Photograph from an automated digital microscope: urine filter membrane, 4× objective.
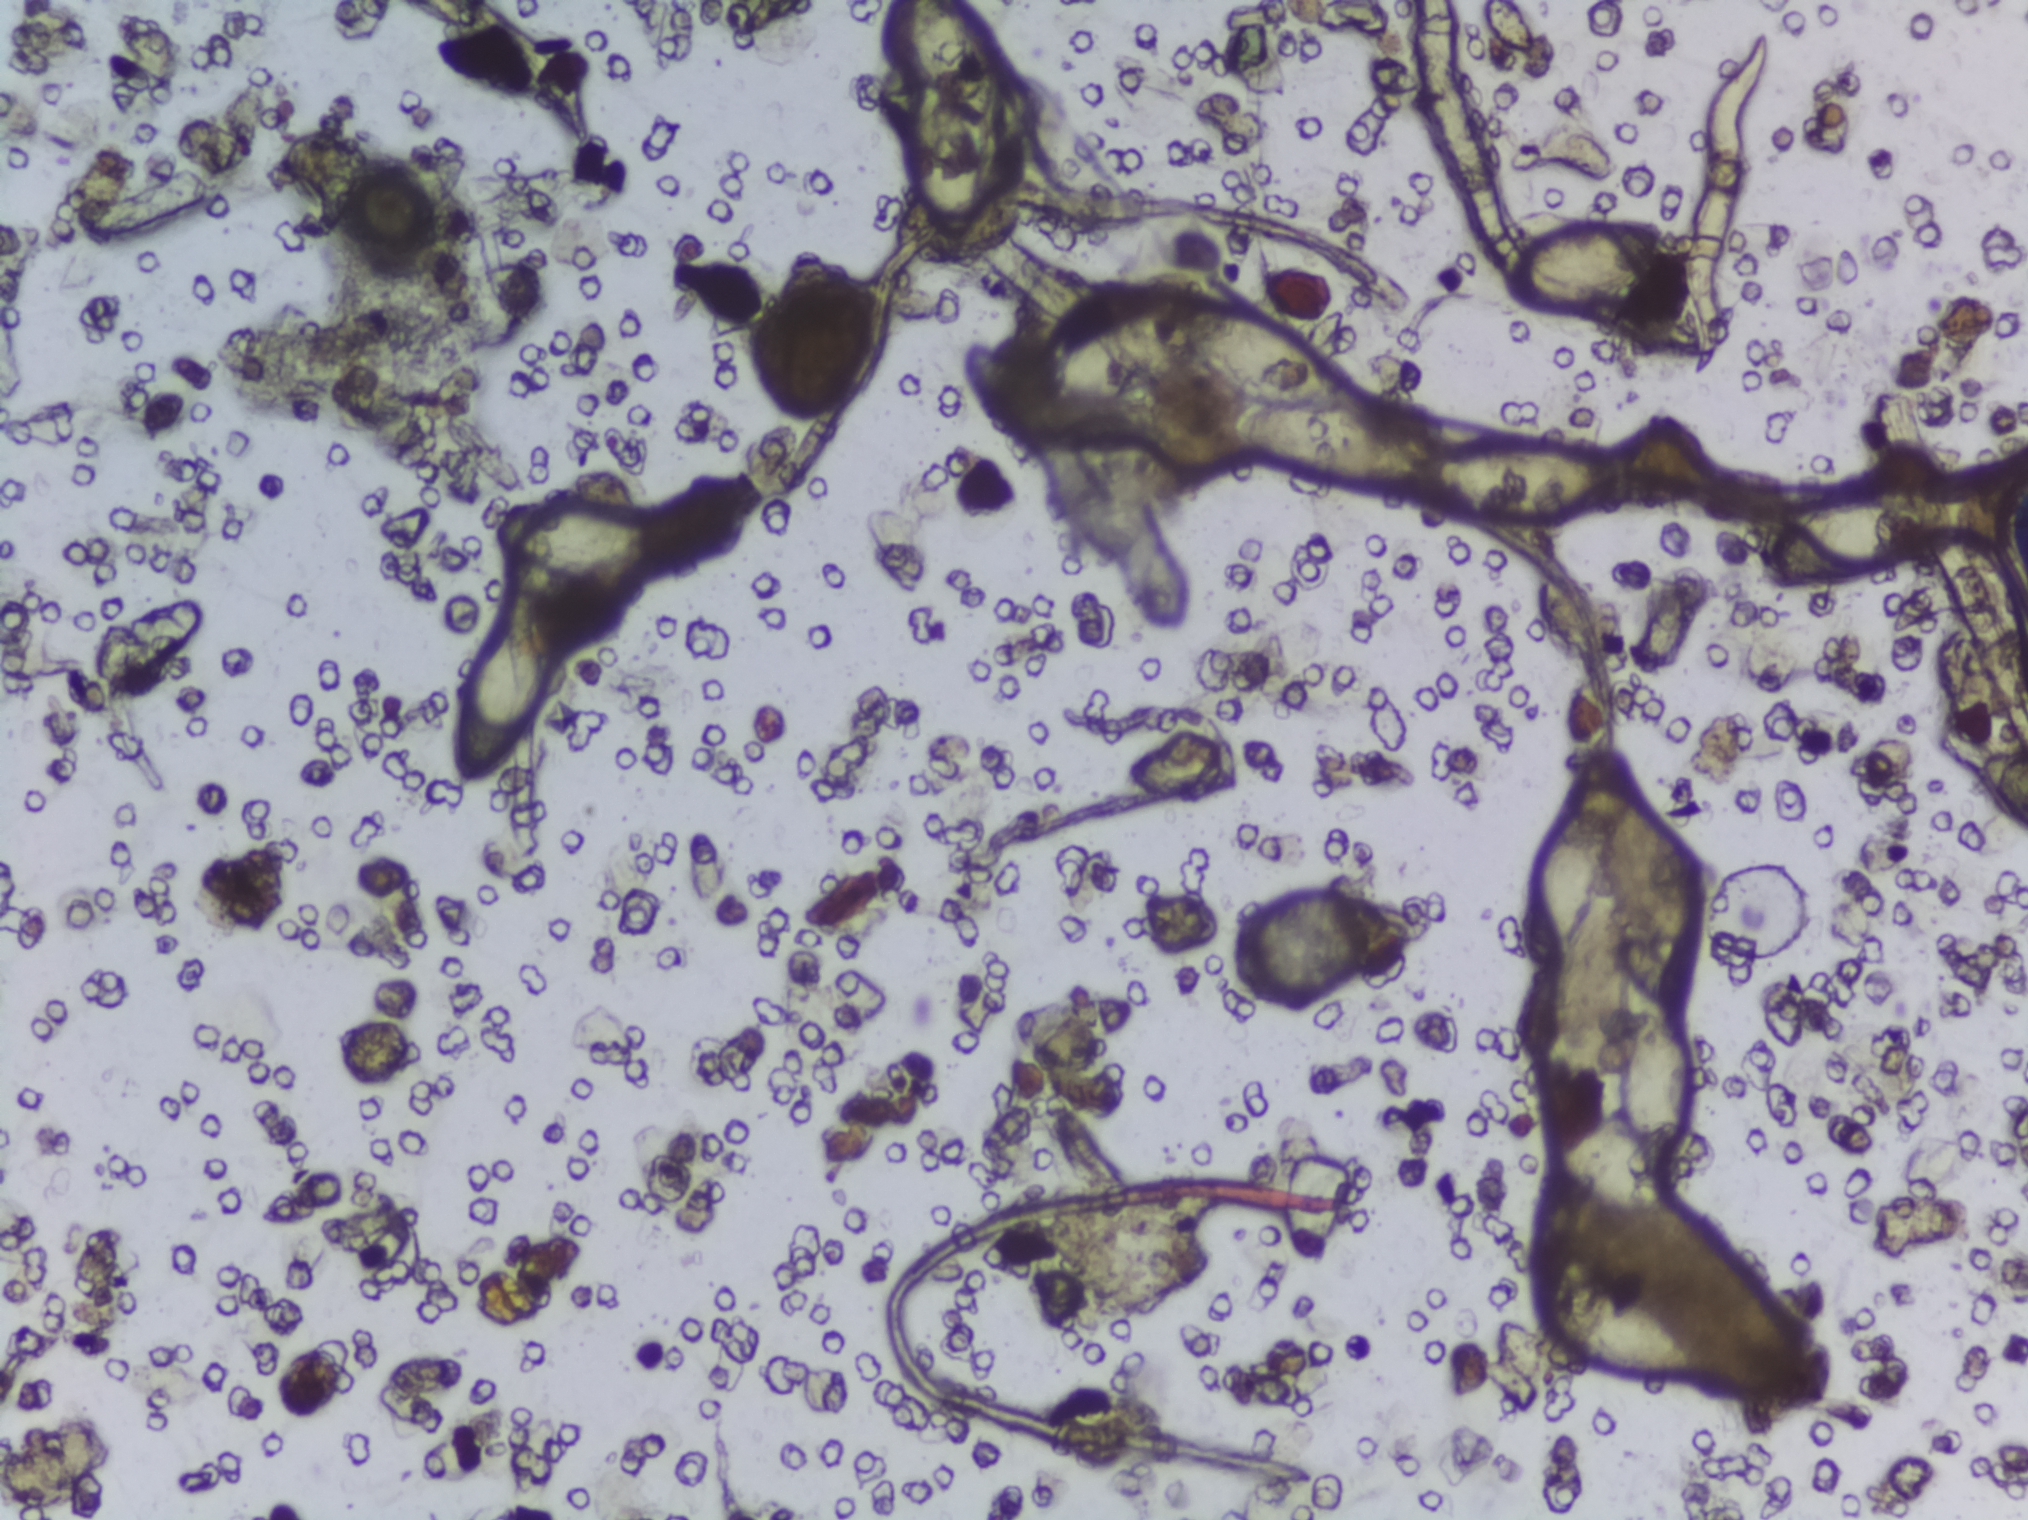
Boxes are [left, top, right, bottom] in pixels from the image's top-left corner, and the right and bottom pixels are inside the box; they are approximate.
{"schistosoma_egg_areas_xyxy_px": [[450, 619, 554, 792], [495, 502, 664, 595], [889, 0, 993, 237], [1051, 304, 1148, 429], [1171, 304, 1417, 495], [1418, 439, 1610, 530], [1509, 221, 1659, 316], [1521, 834, 1595, 964], [1540, 1286, 1690, 1380], [1542, 1004, 1692, 1213], [1766, 497, 1904, 581], [1974, 748, 2027, 824]]} Area 3 reaches the top edge of the frame. Area 12 reaches the right edge of the frame.
An outlined area can hold more than one egg.